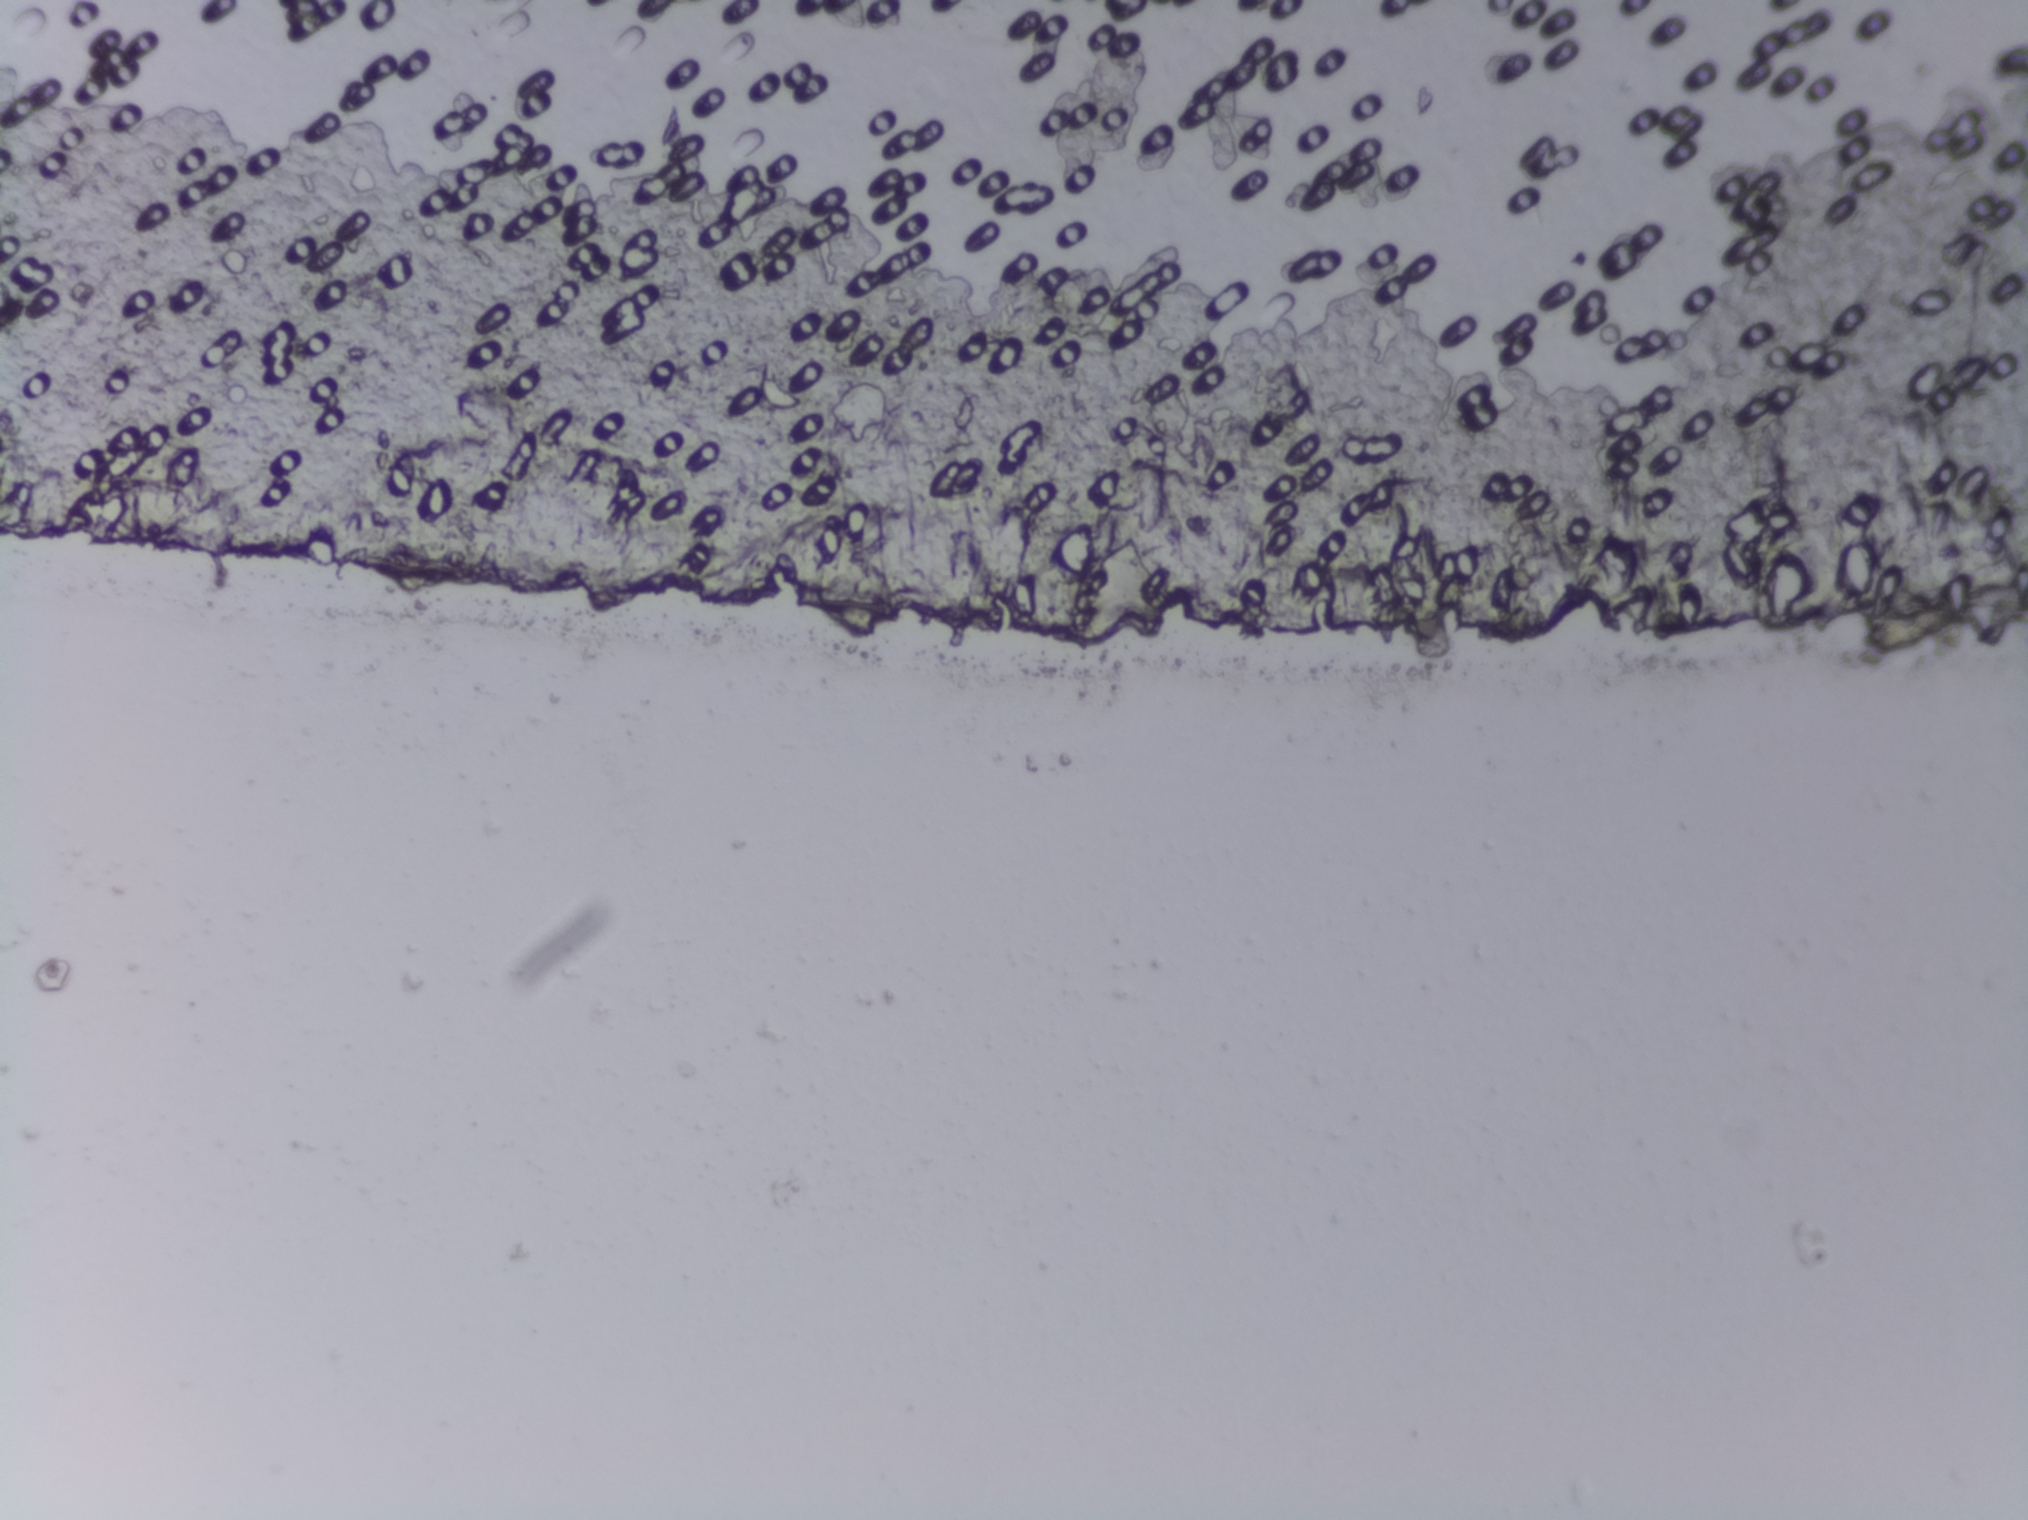
Urine filtration membrane under a 4× objective, photographed by an automated digital microscope.
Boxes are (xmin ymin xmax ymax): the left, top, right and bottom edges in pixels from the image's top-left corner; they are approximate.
The expert annotation outlines no Schistosoma egg in this image.